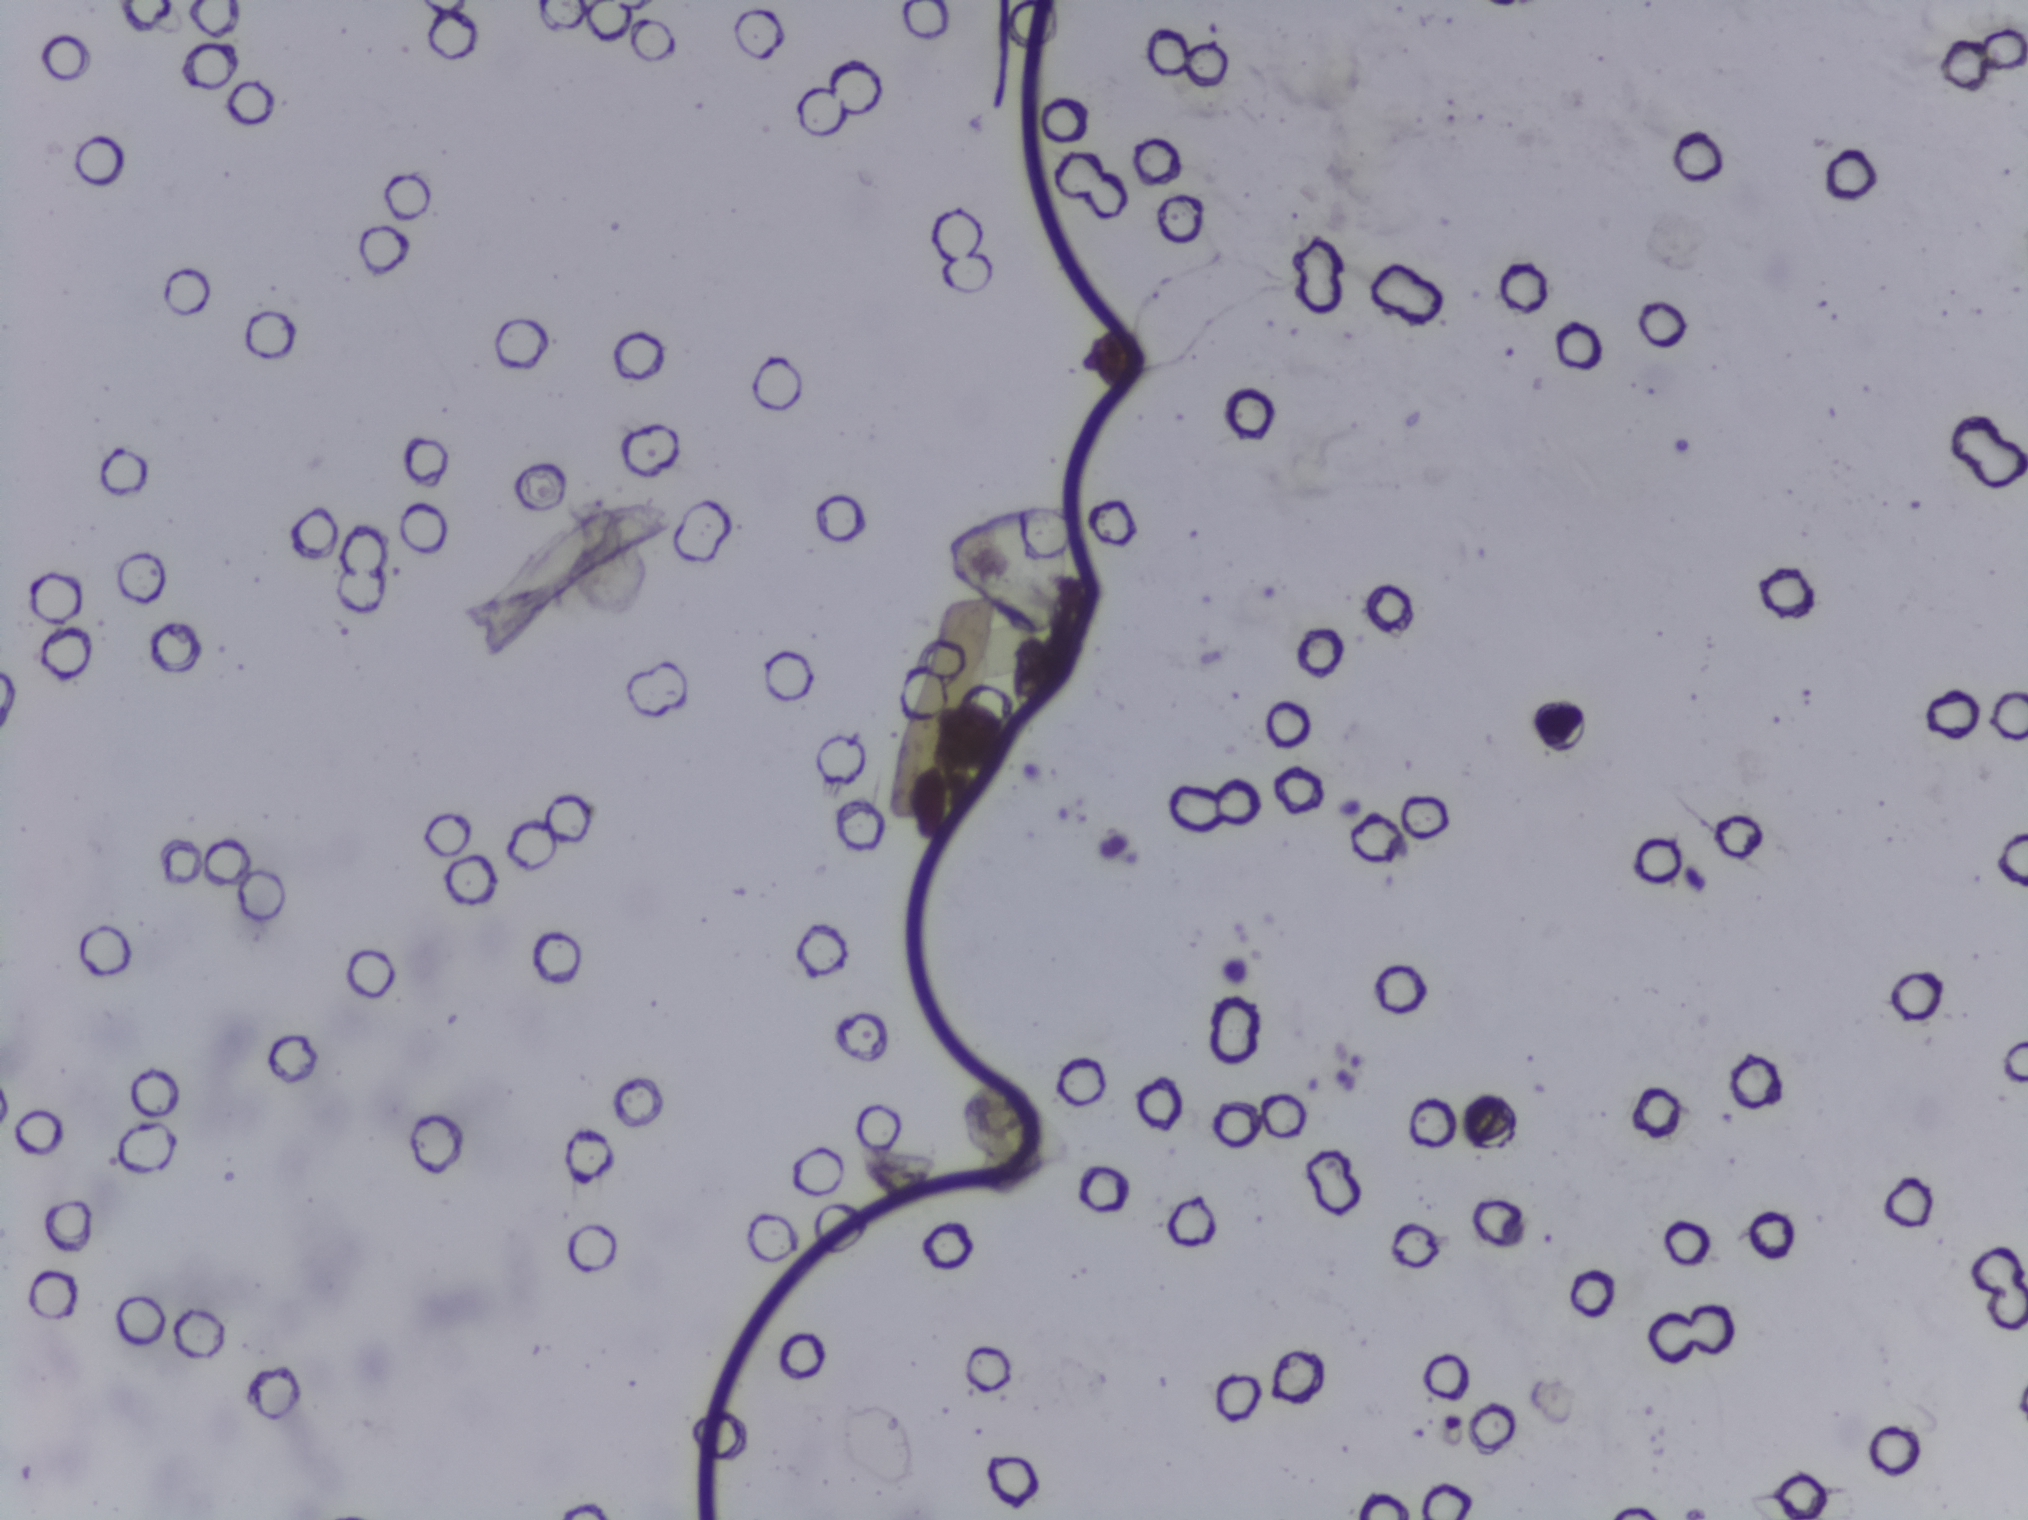
Urine filtration membrane under a 4× objective, photographed by an automated digital microscope. The field of view is about 1.5 mm × 1.1 mm.
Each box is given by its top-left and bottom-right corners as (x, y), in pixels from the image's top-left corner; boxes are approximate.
The expert annotation outlines no Schistosoma egg in this image.